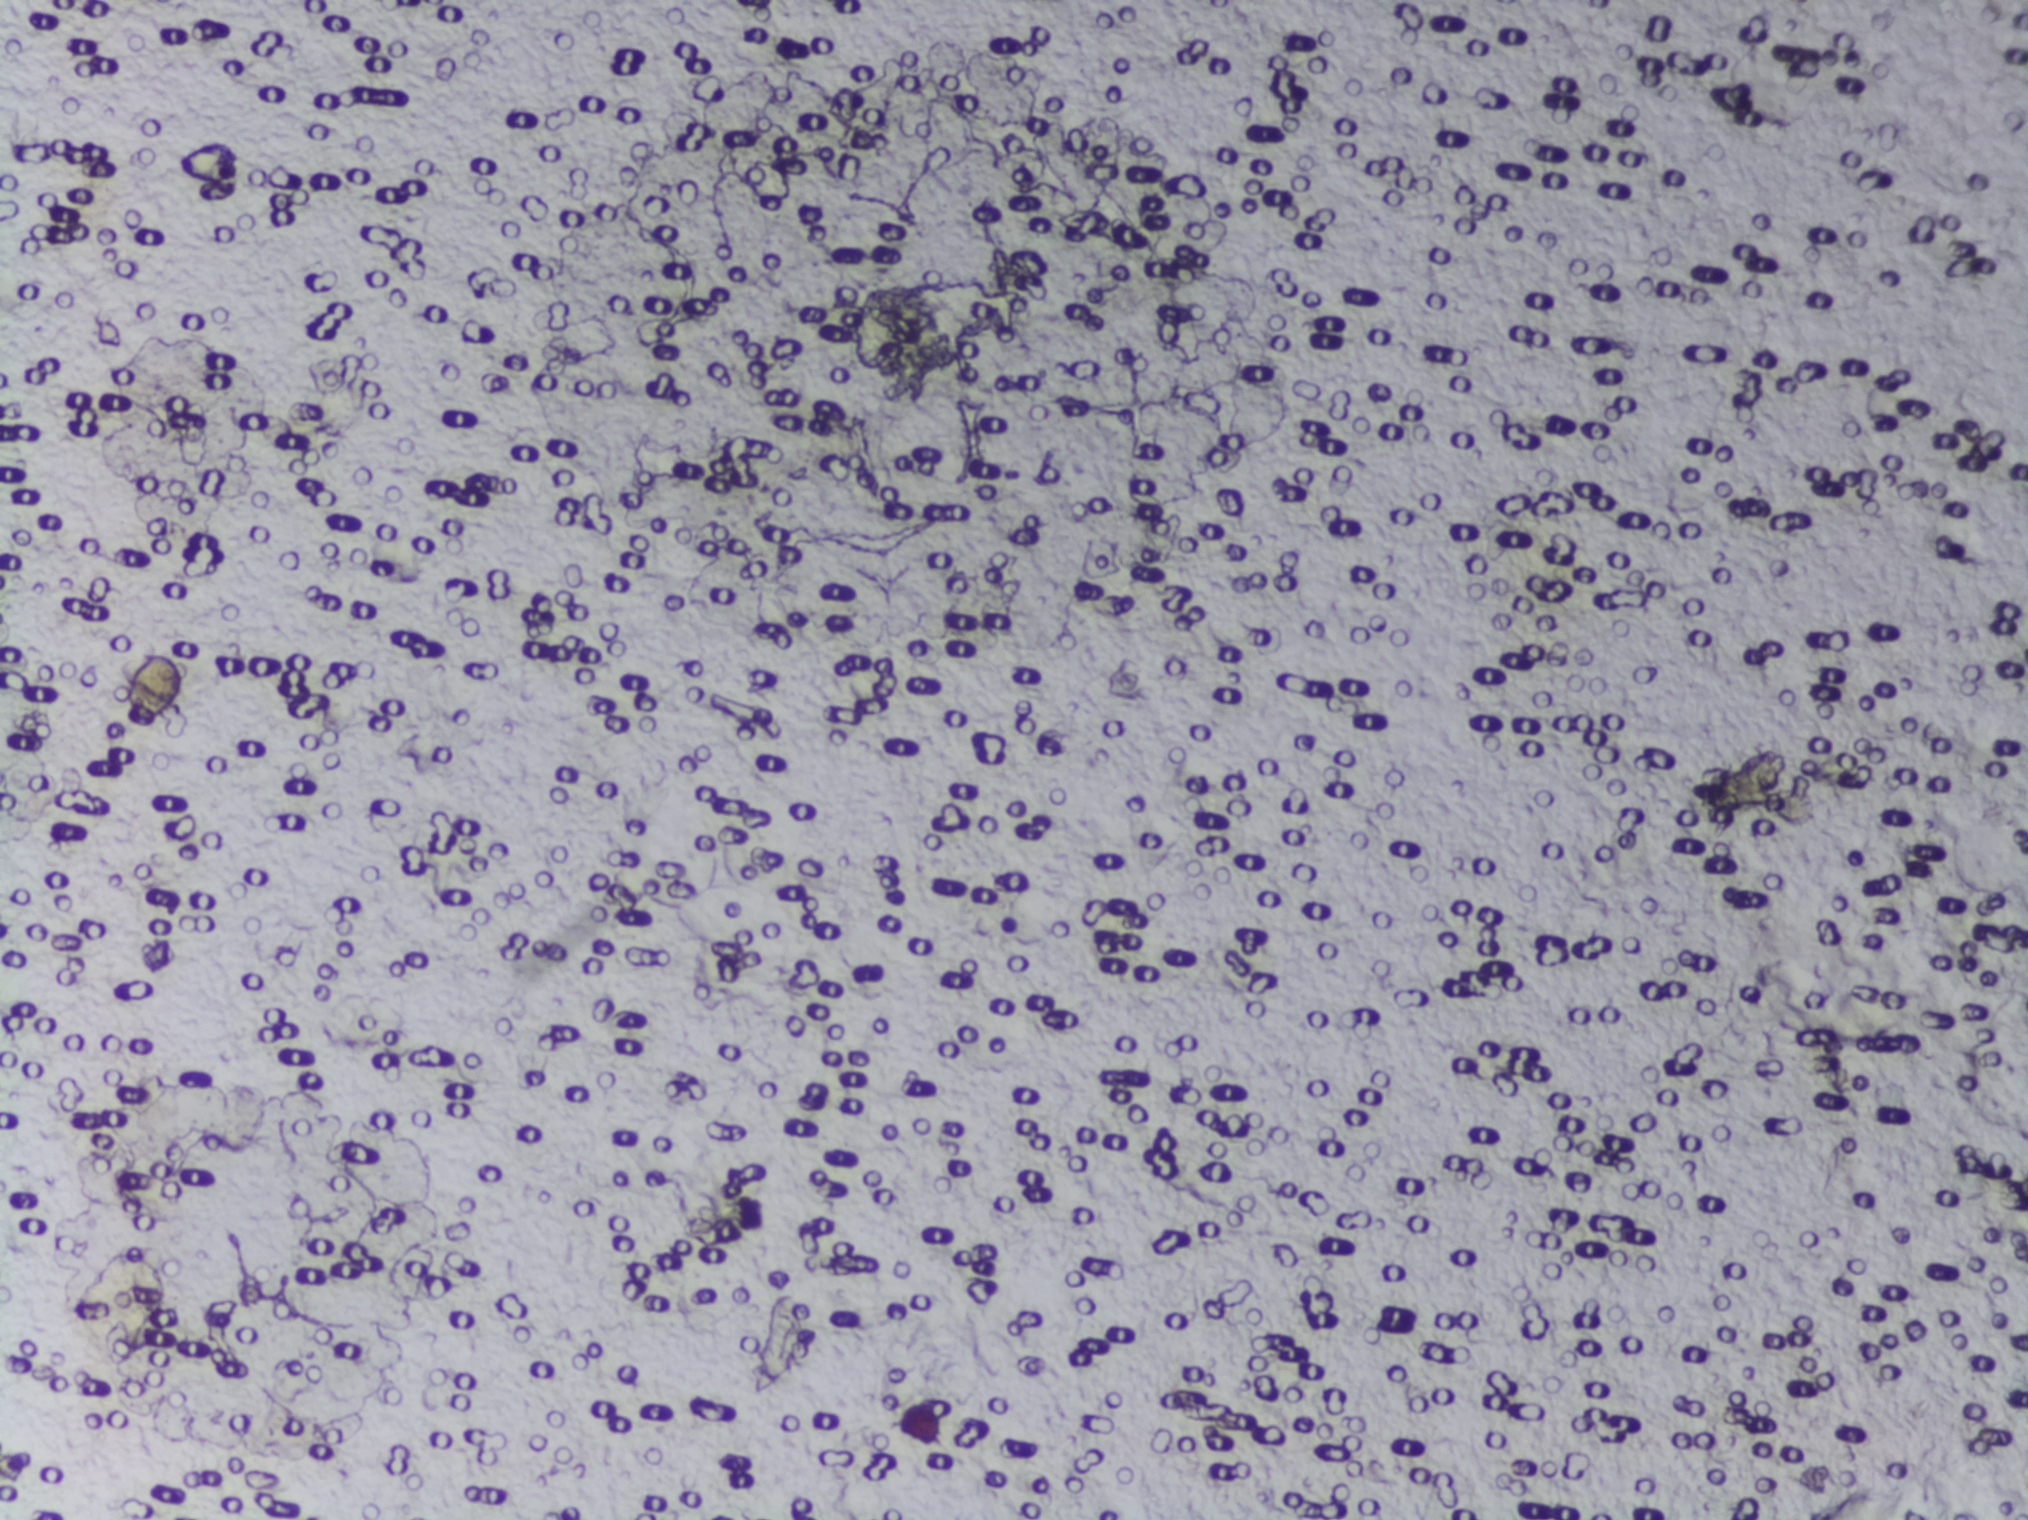
Urine filter membrane photographed through a 4× microscope objective. Field of view: about 1.5 mm wide and 1.1 mm high.
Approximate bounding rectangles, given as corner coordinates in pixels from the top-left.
The expert annotation outlines no Schistosoma egg in this image.